Urine filtration membrane under a 4× objective, photographed by an automated digital microscope.
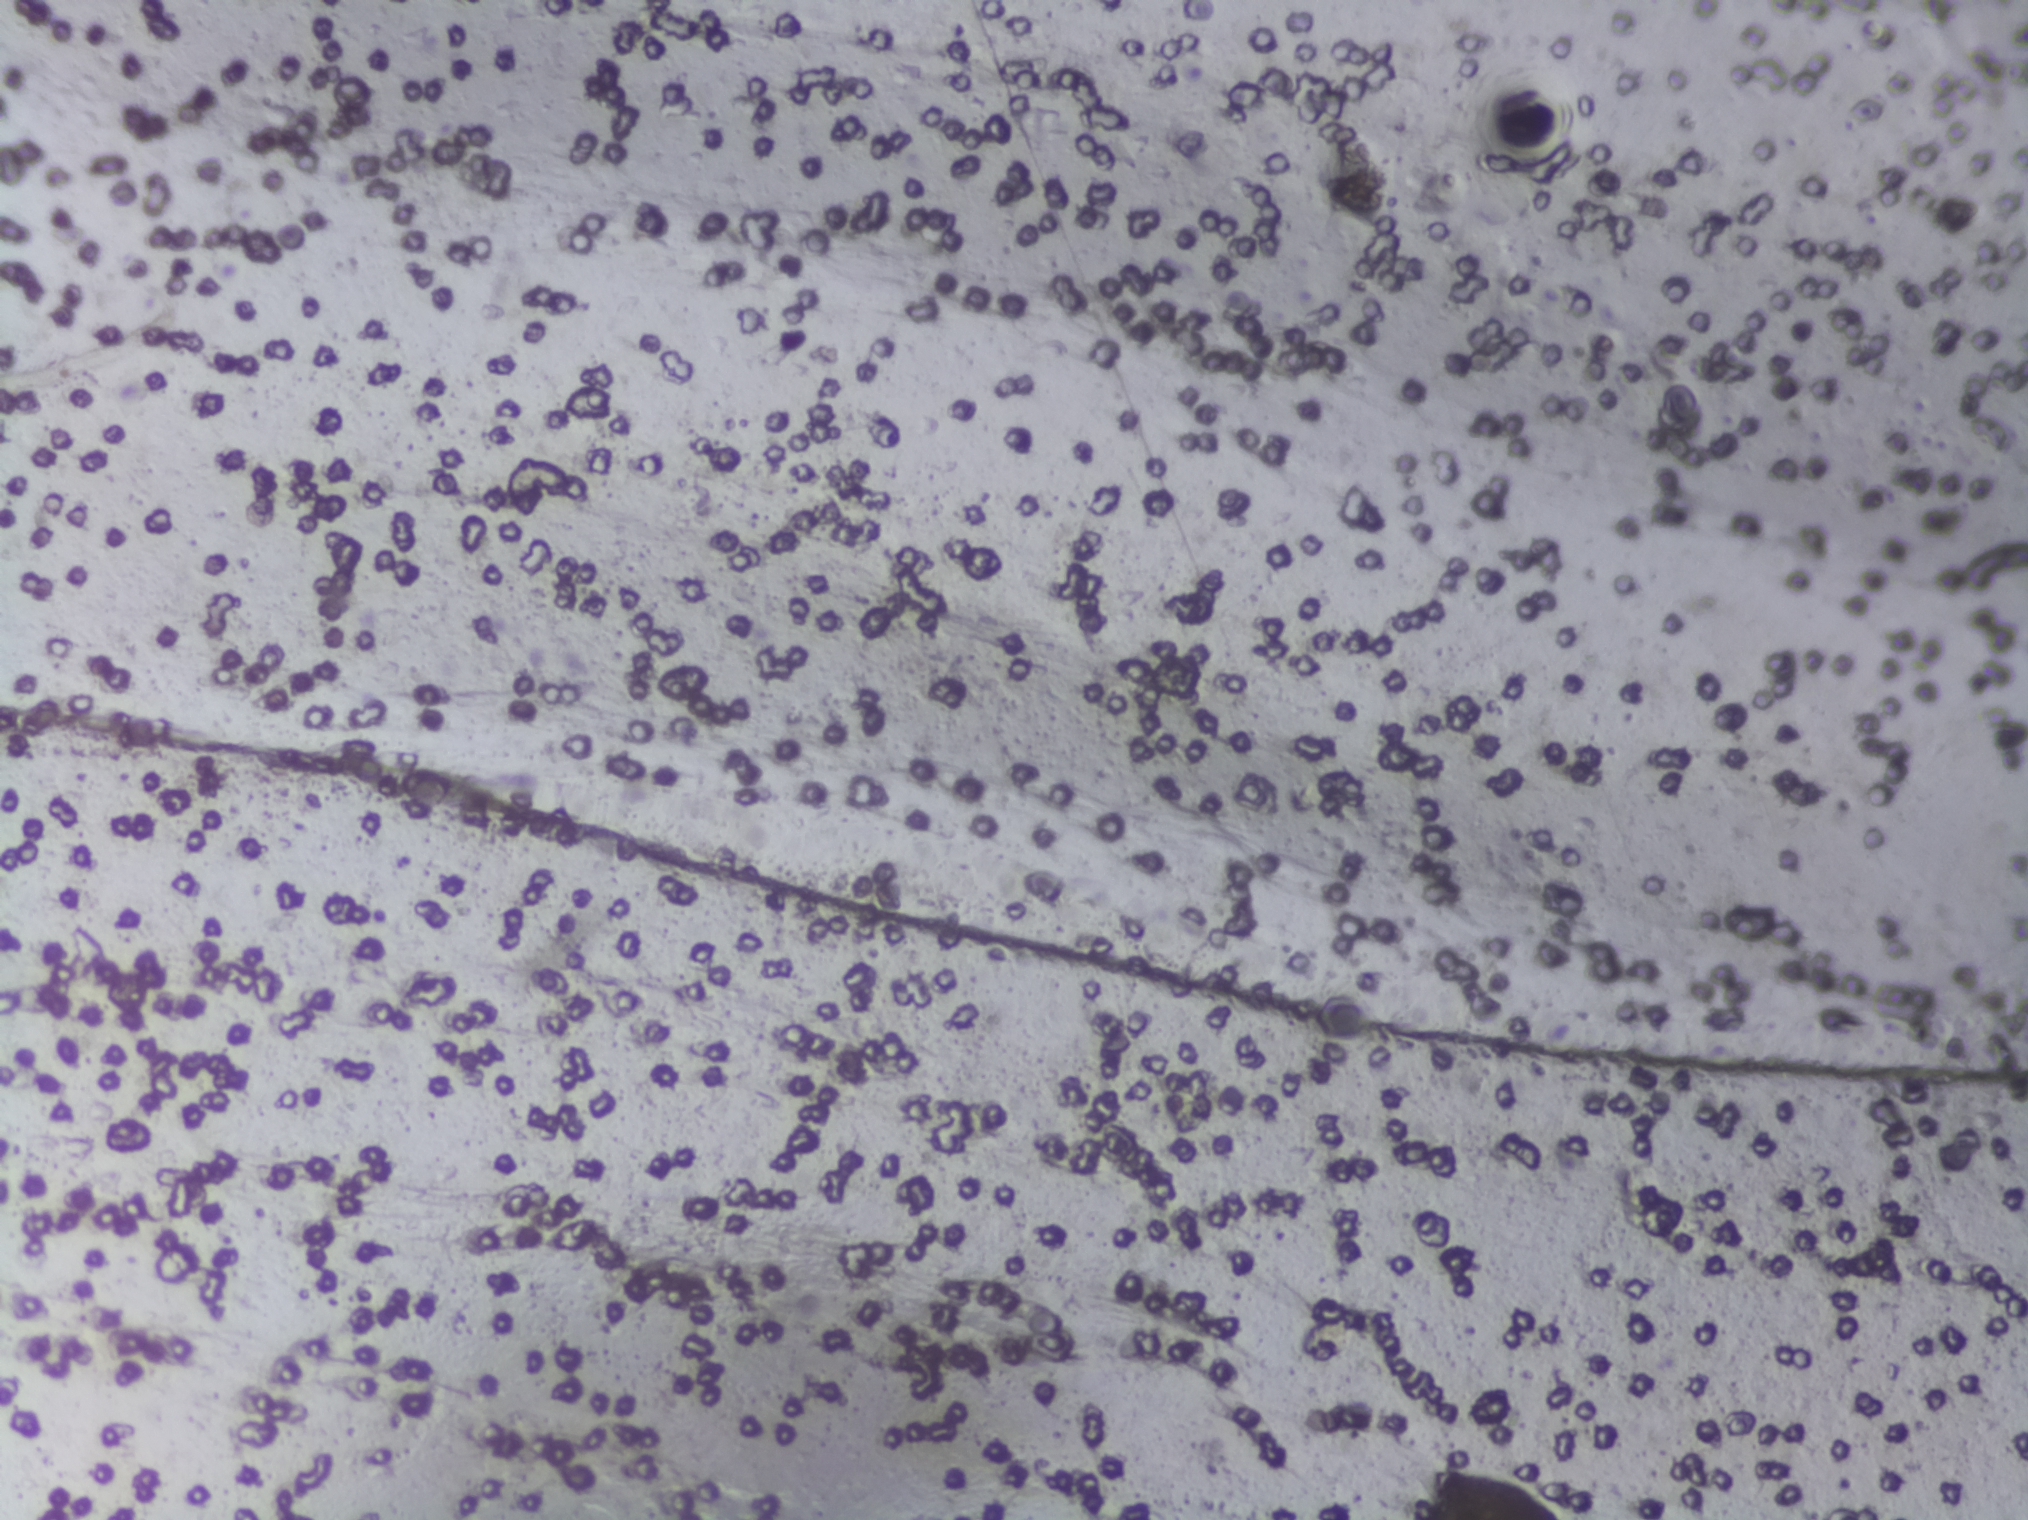
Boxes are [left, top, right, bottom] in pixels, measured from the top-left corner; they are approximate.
Schistosoma eggs: none outlined.